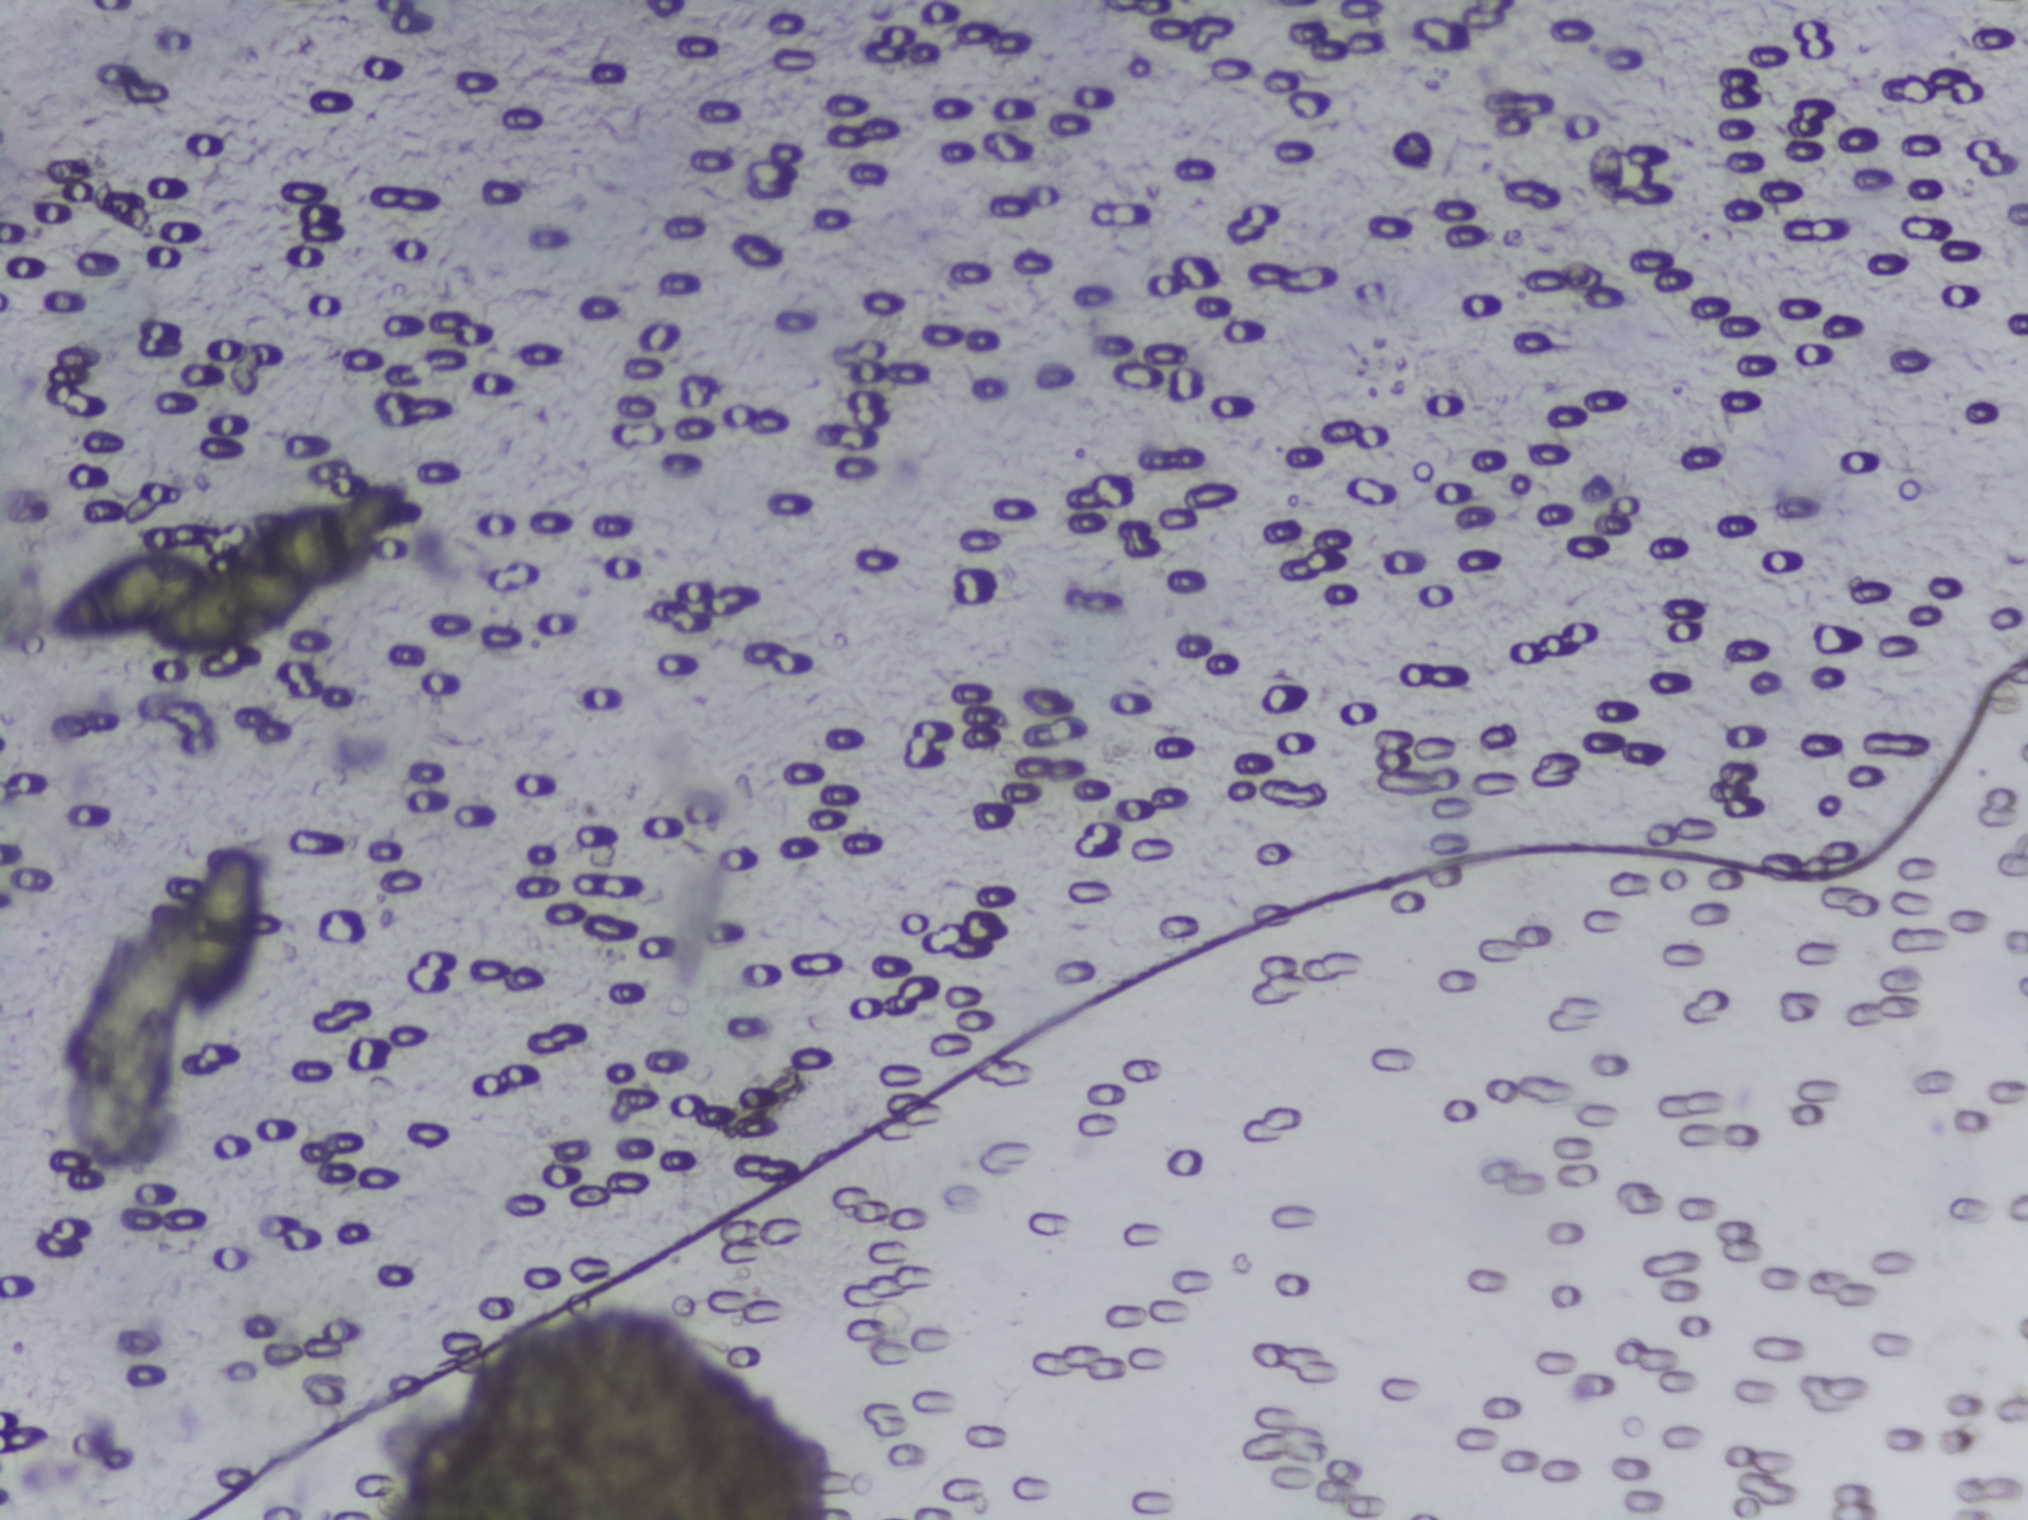
Photograph from an automated digital microscope: urine filter membrane, 4× objective.
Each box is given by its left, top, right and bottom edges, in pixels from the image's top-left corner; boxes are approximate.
Schistosoma eggs, outlined areas: (left=46, top=506, right=390, bottom=656); (left=186, top=845, right=264, bottom=1023). A single outlined area may contain several eggs.